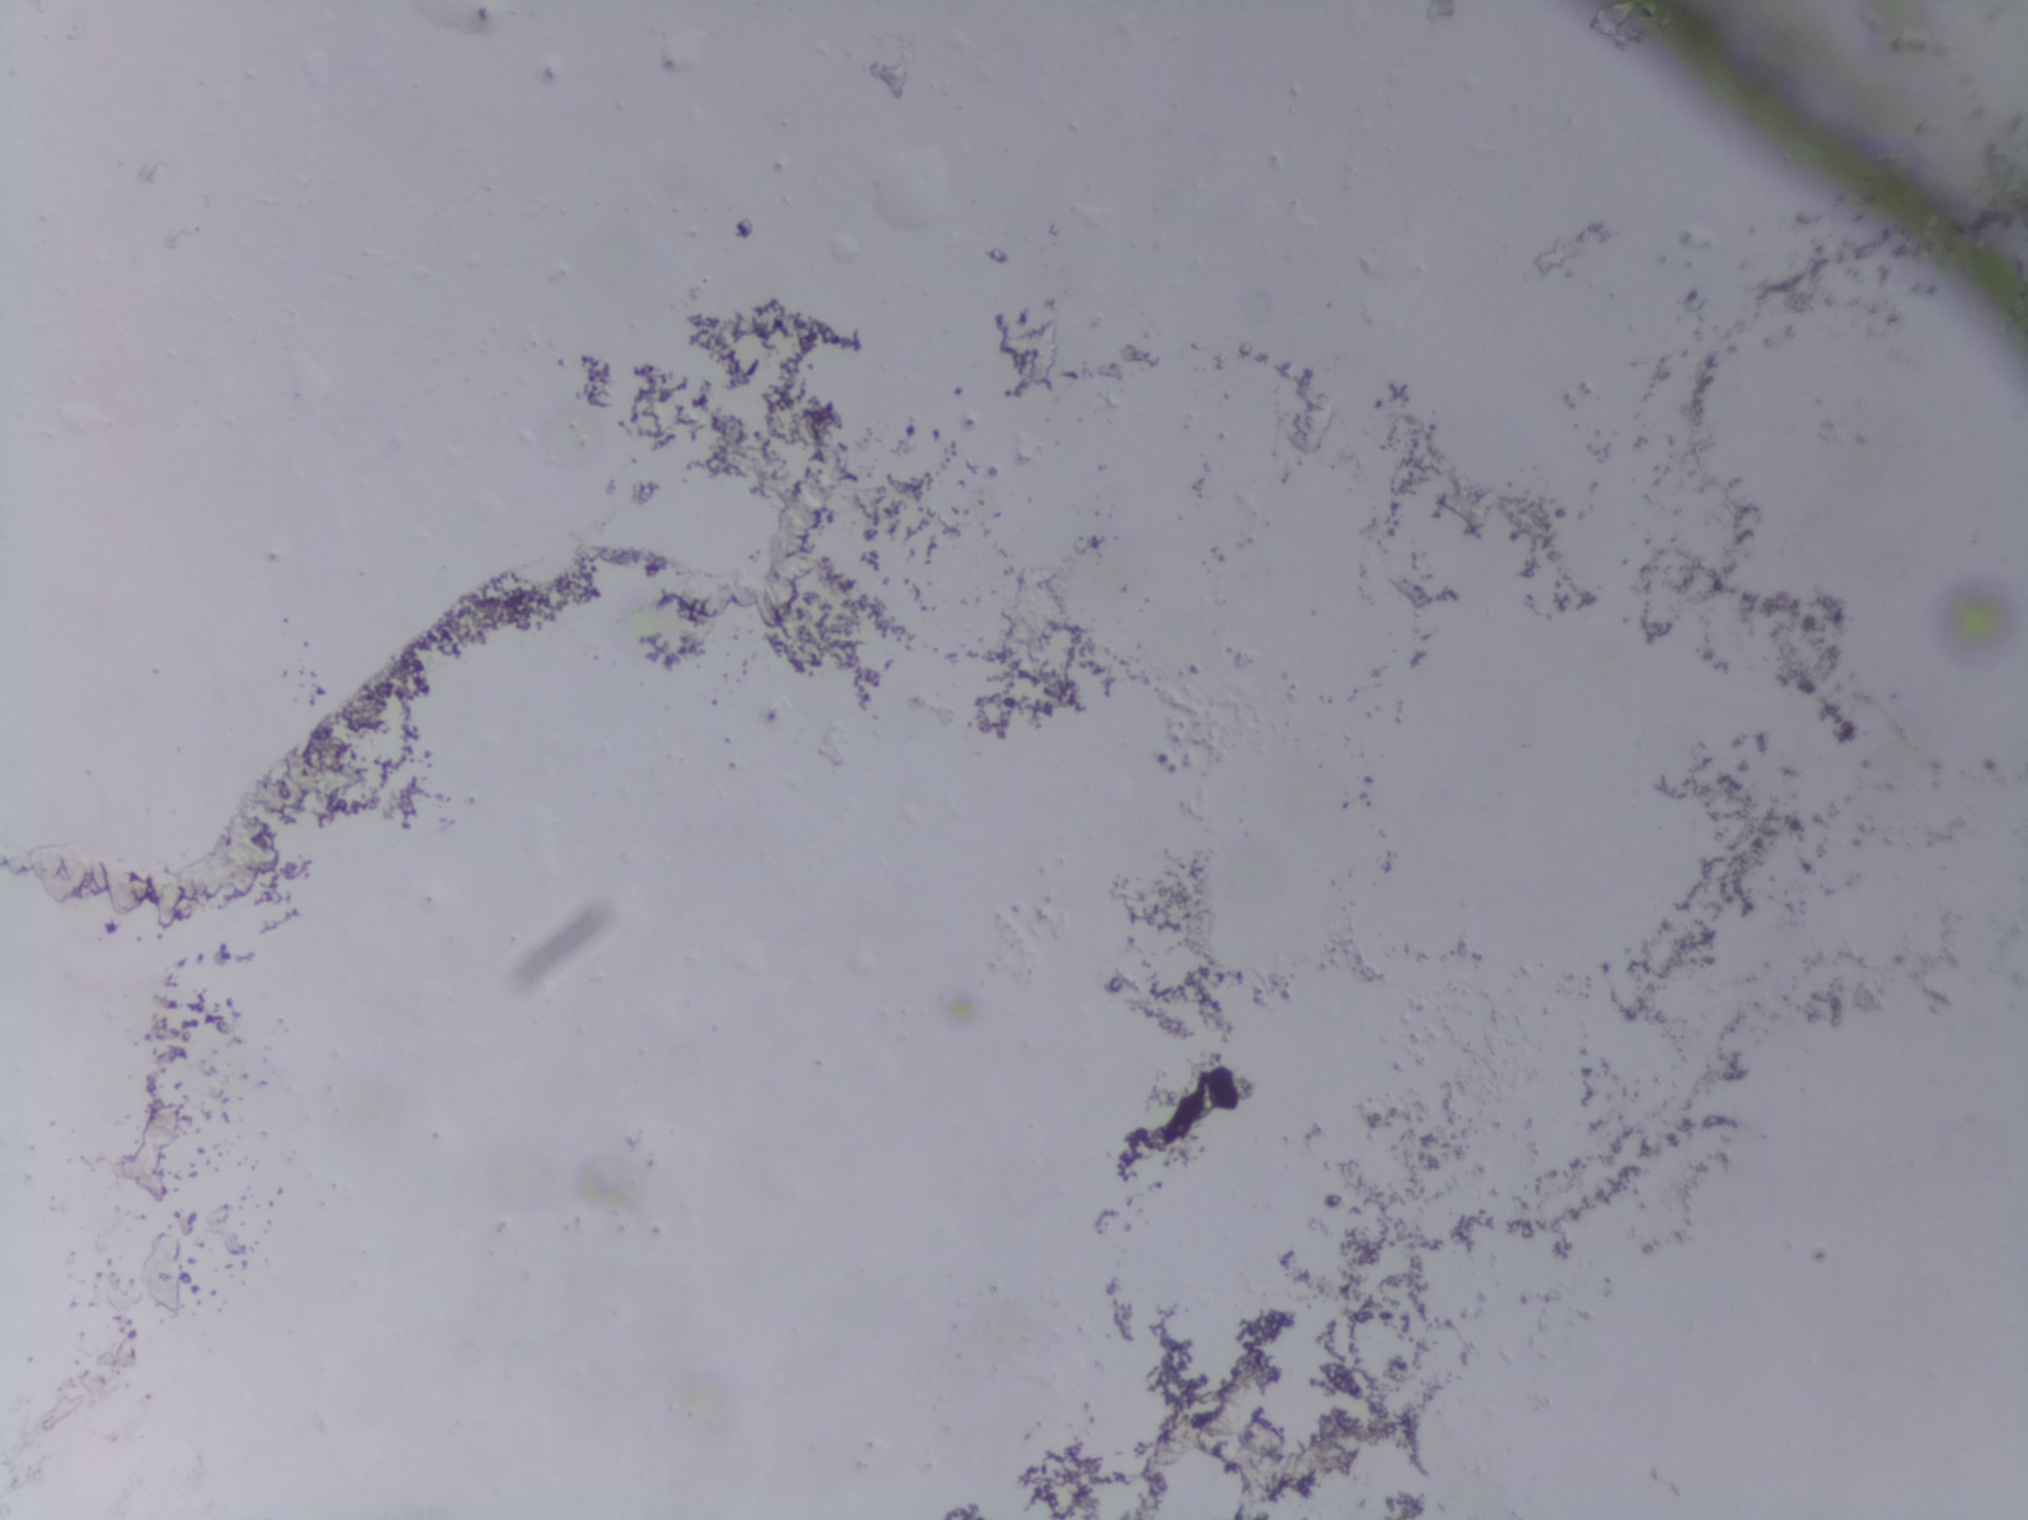
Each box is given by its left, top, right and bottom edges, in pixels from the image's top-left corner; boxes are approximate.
The expert annotation outlines no Schistosoma egg in this image.
Photomicrograph of a urine filtration membrane, 4× objective.